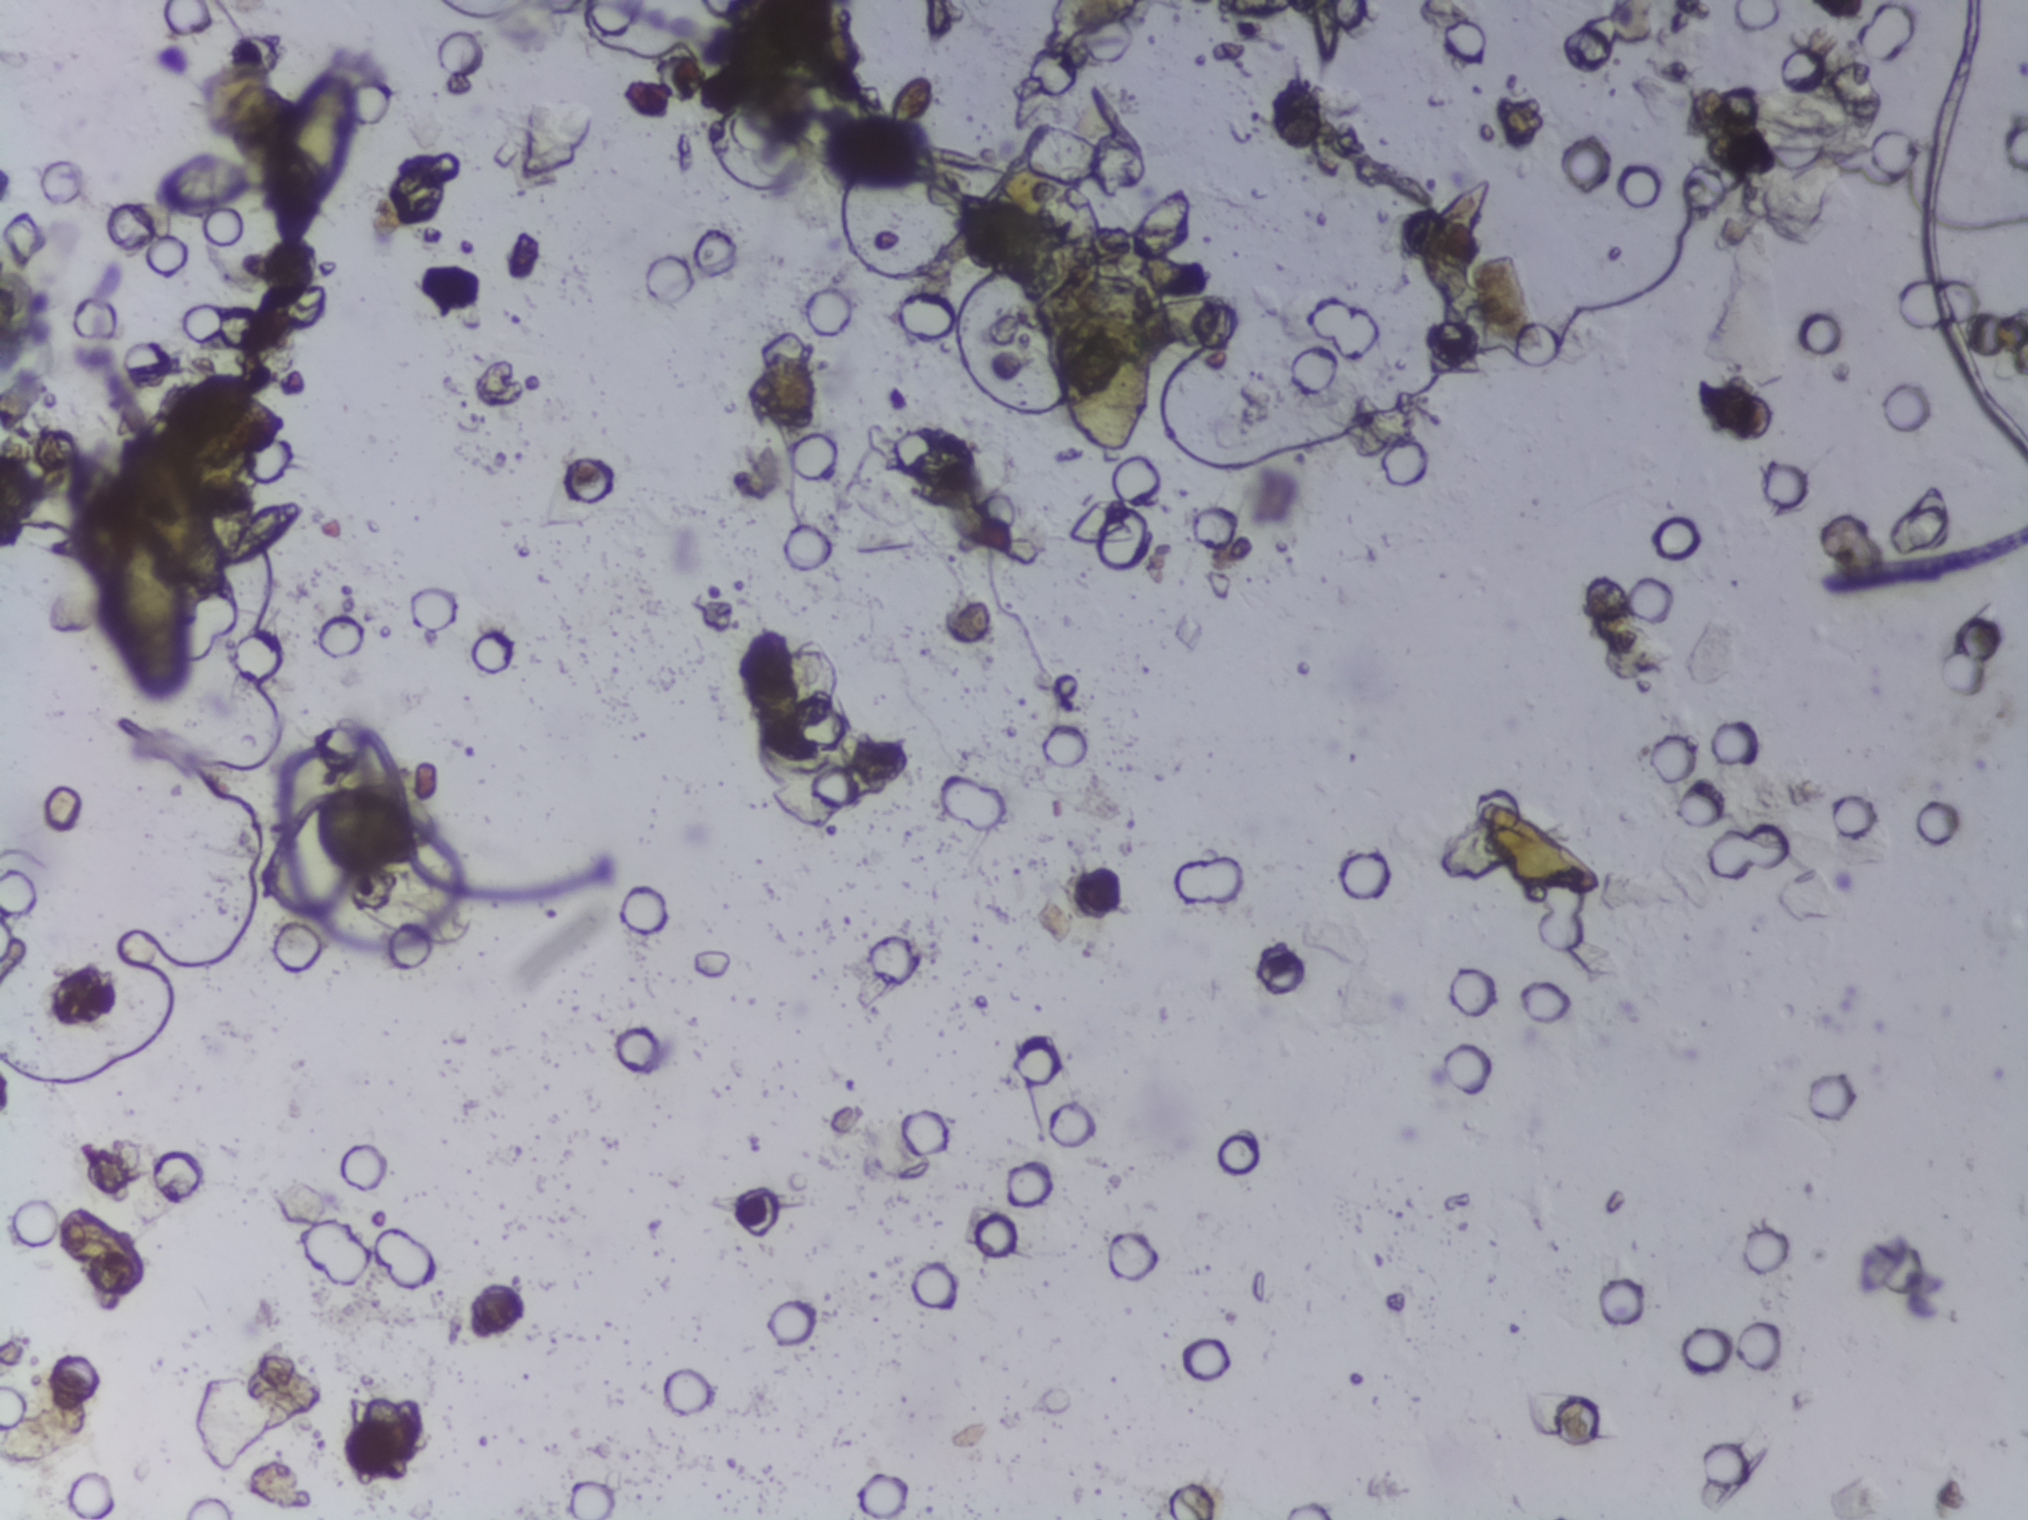
Urine filter membrane photographed through a 4× microscope objective.
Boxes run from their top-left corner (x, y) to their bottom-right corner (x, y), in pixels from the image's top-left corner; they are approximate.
Areas outlined as Schistosoma eggs, left to right:
1. (95, 427) to (243, 705)
2. (261, 60) to (365, 254)
About 1.4% of the image's pixels are marked (the marked pixels themselves, not the boxes around them). A single outlined area may contain several eggs.